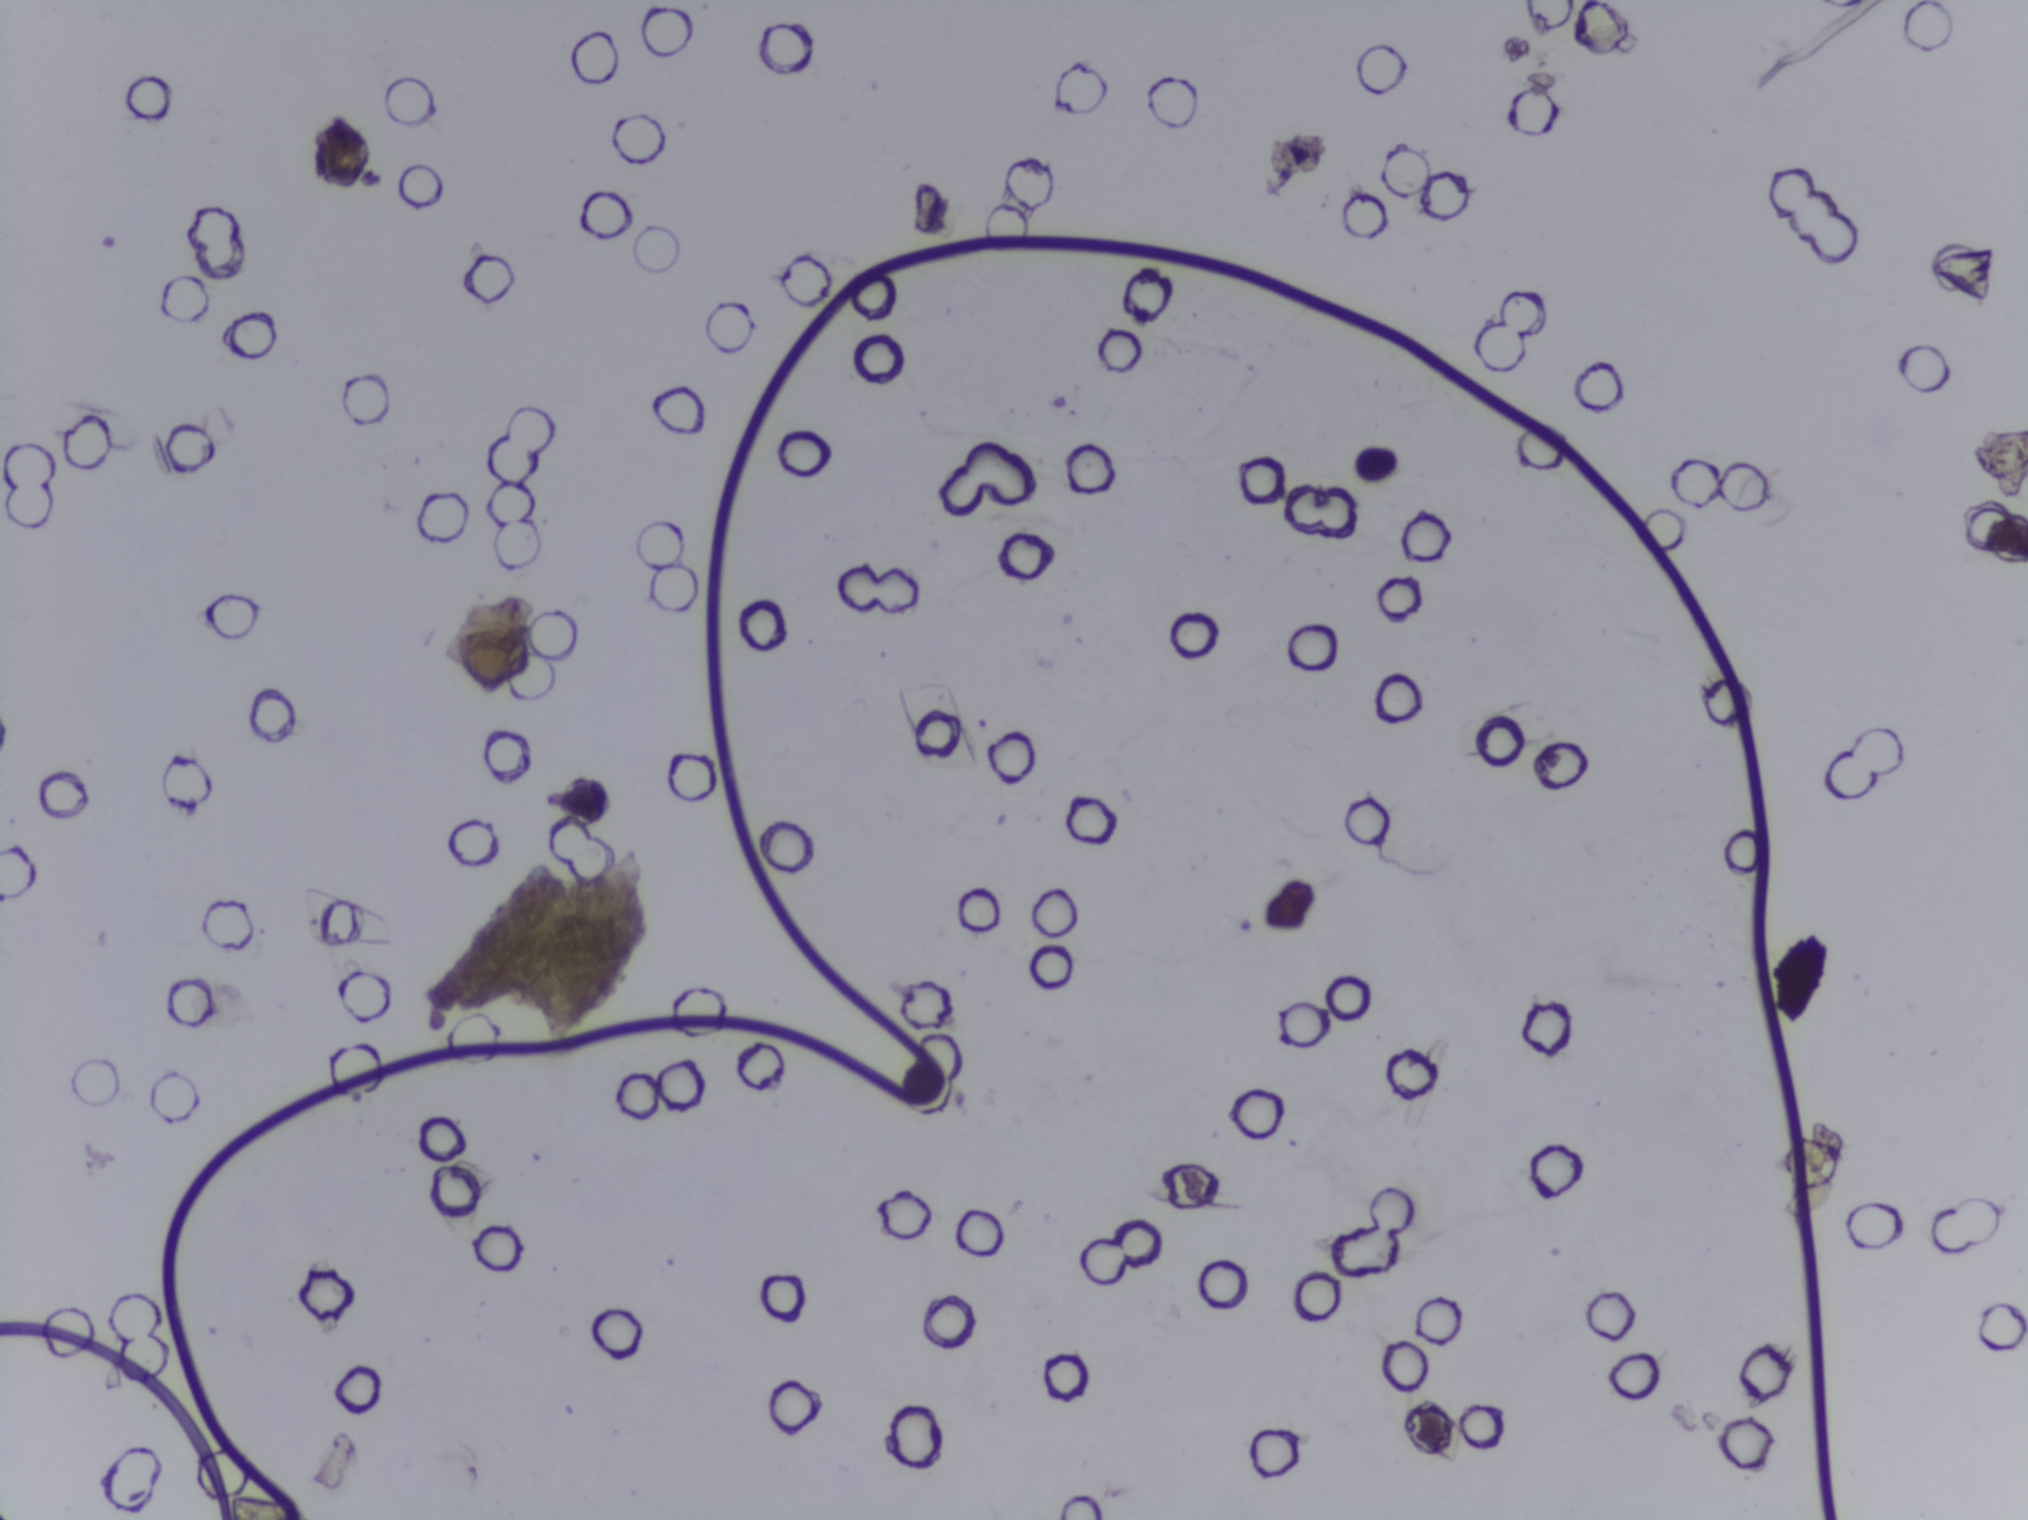
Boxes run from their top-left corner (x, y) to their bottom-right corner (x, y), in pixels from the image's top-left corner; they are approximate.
Schistosoma eggs: none outlined.
Urine filtration membrane under a 4× objective, photographed by an automated digital microscope. The field of view is about 1.5 mm × 1.1 mm.